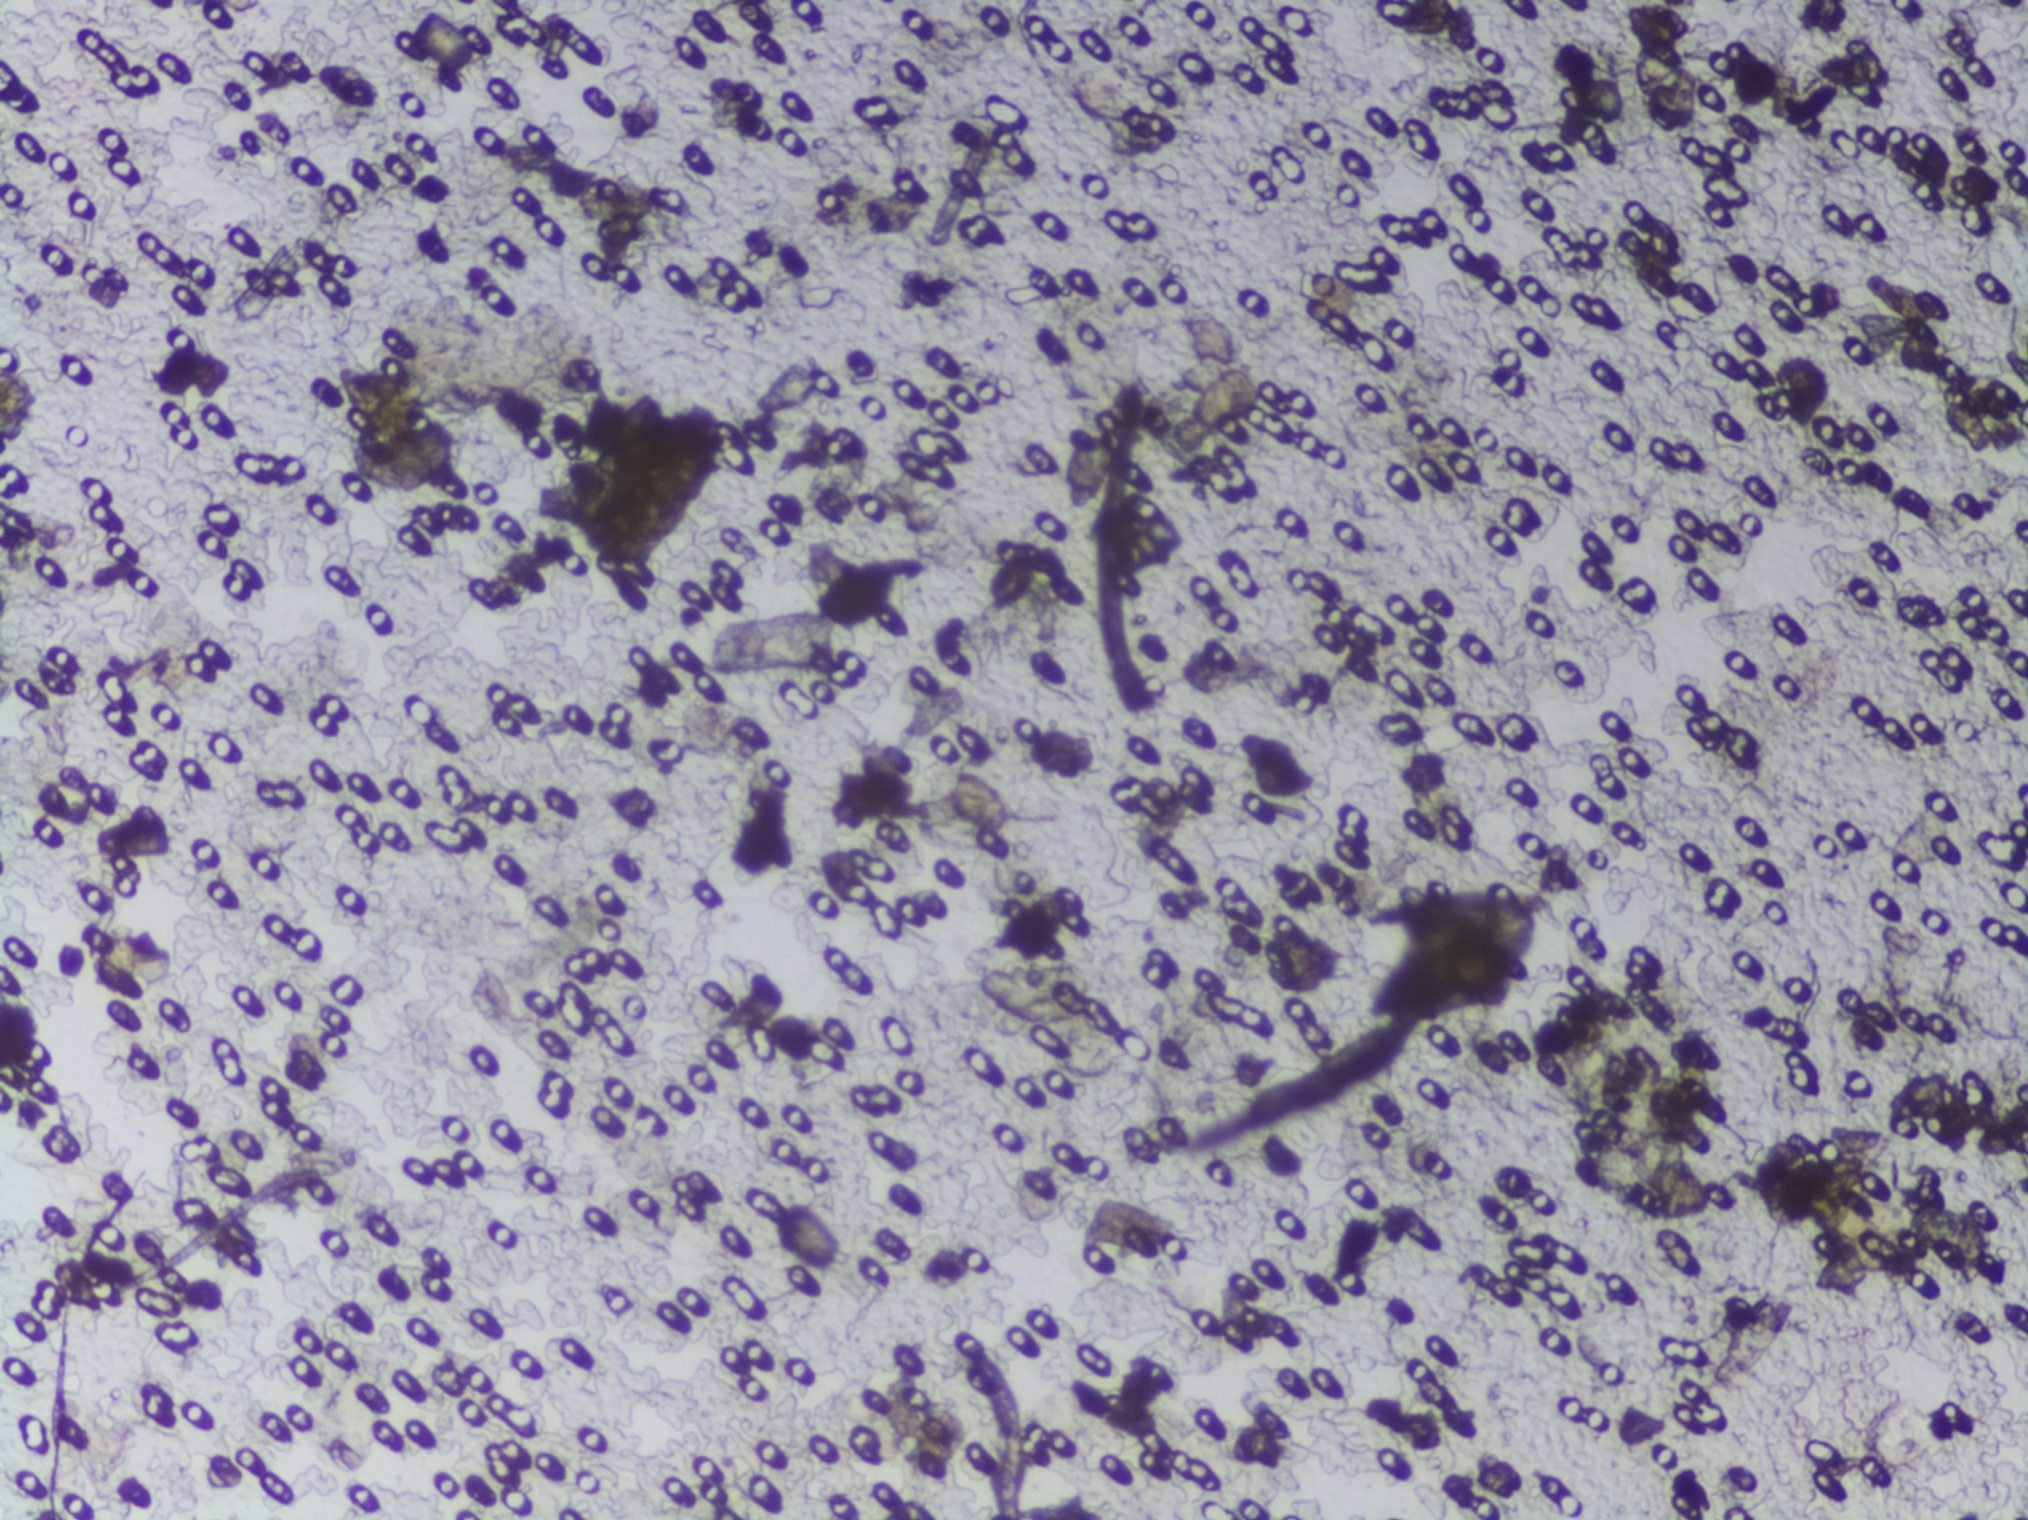
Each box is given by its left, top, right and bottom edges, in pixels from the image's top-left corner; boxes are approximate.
No Schistosoma egg is outlined in this image's expert annotation.
Urine filter membrane photographed through a 4× microscope objective. The image covers about 1.5 × 1.1 mm of the membrane.